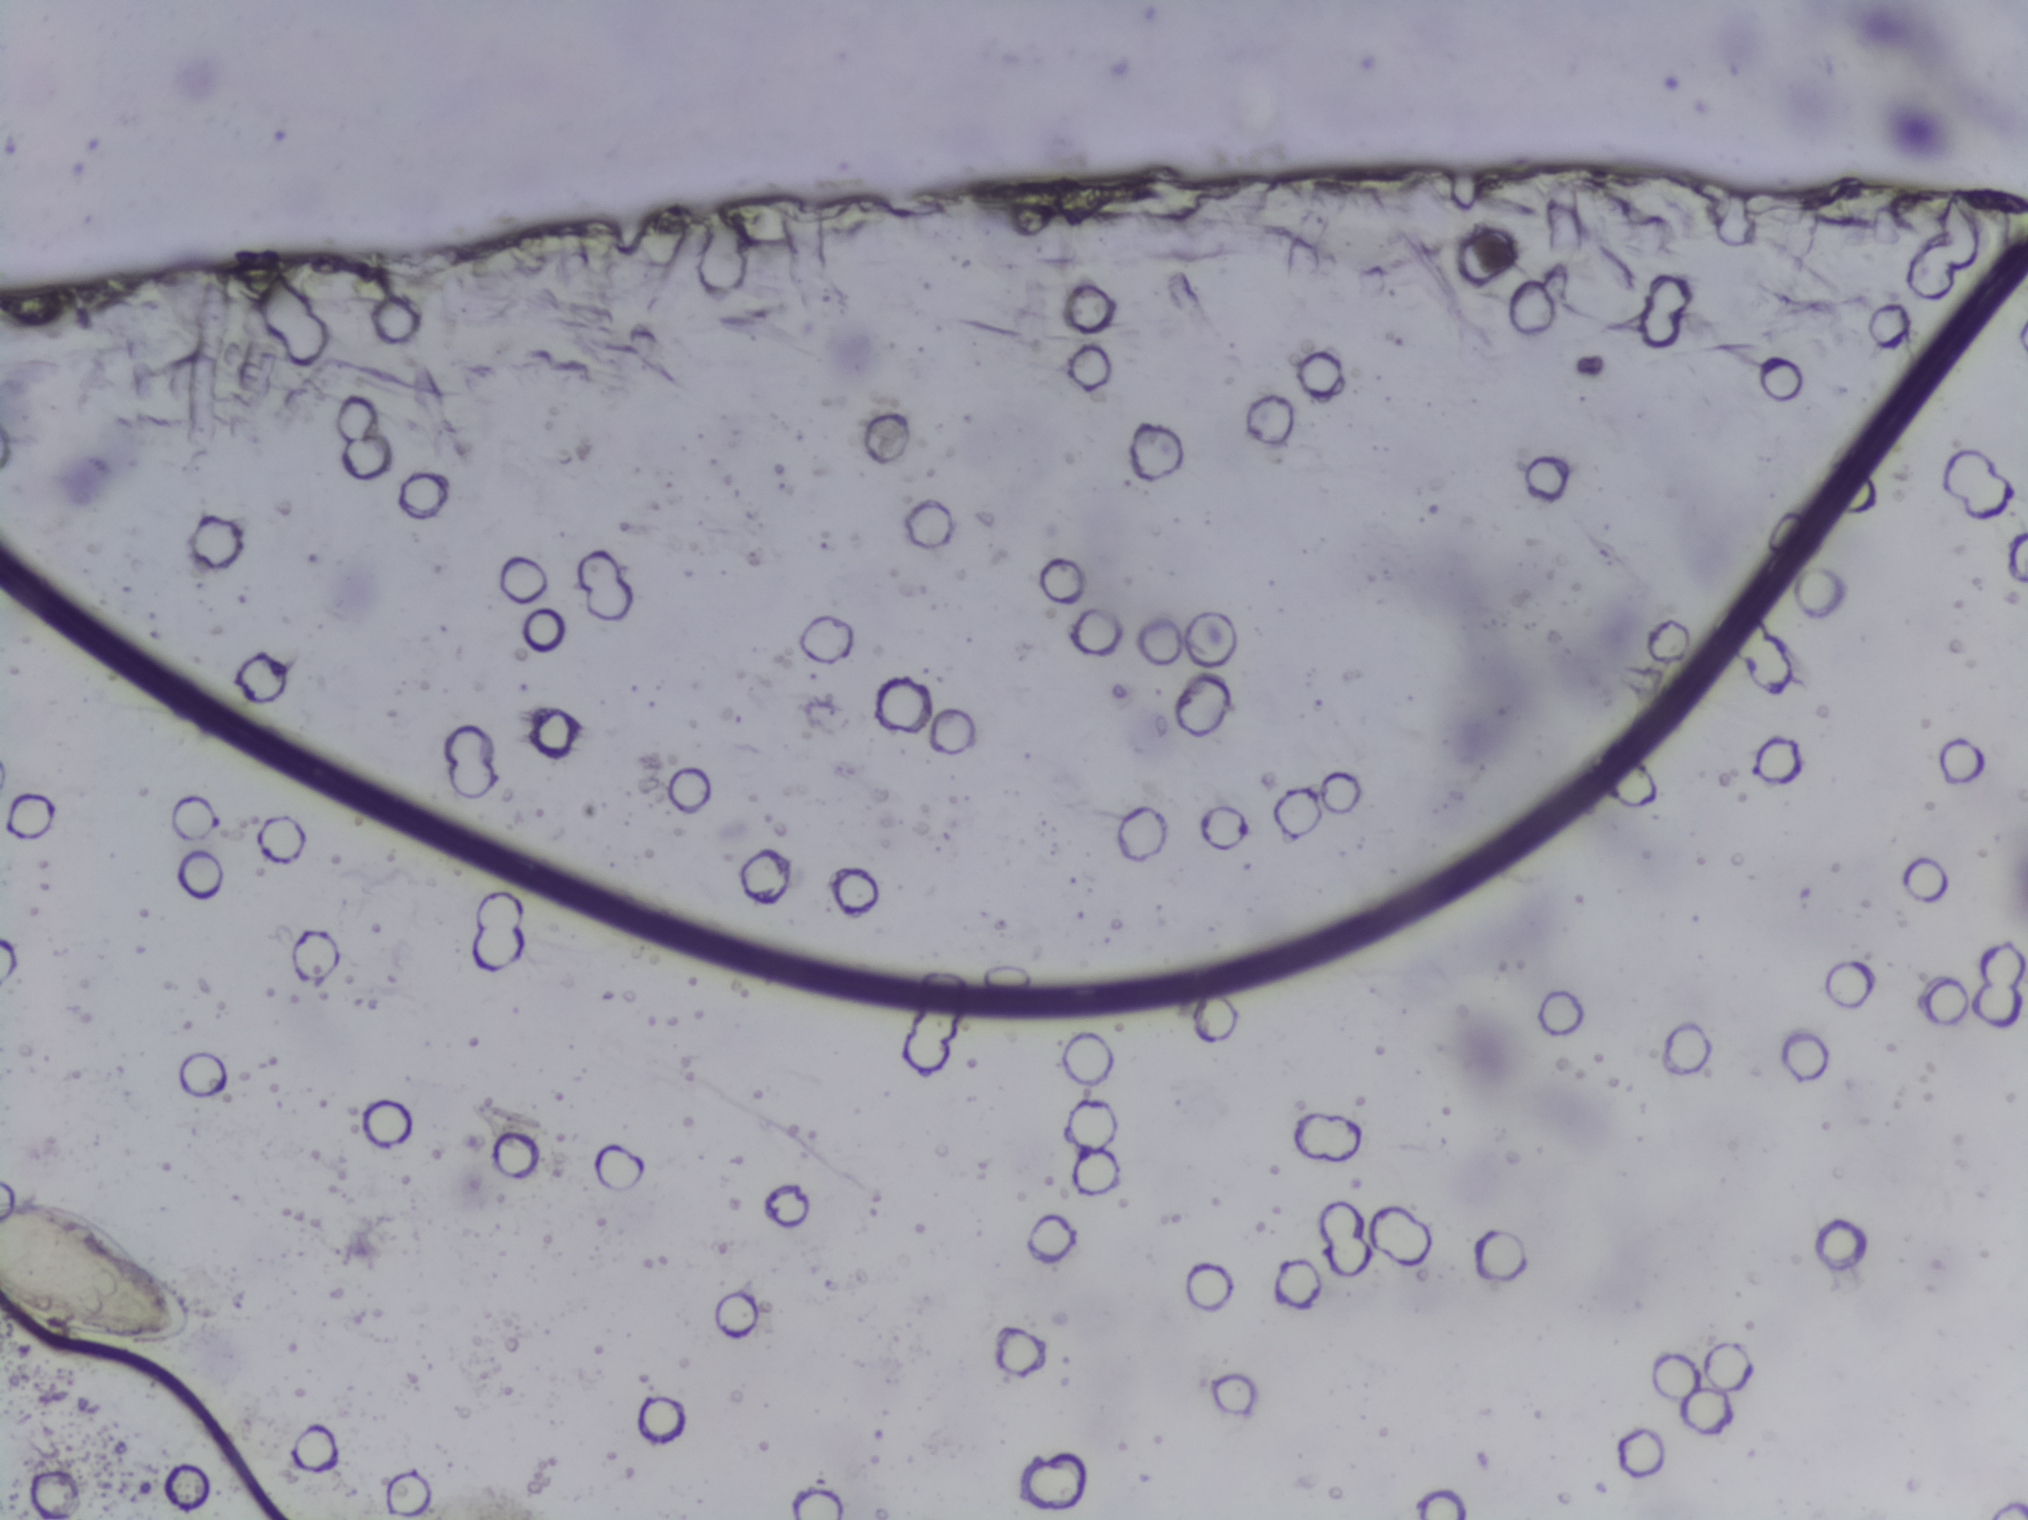
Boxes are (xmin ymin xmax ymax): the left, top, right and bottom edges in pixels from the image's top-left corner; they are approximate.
Schistosoma eggs, outlined areas: (xmin=0 ymin=1195 xmax=198 ymax=1351) (reaching the left edge of the frame). An outlined area can hold more than one egg. Any one outlined egg may, rarely, be S. mansoni rather than S. haematobium.
Microscope photograph (4× objective) of a membrane that a urine sample was filtered through.